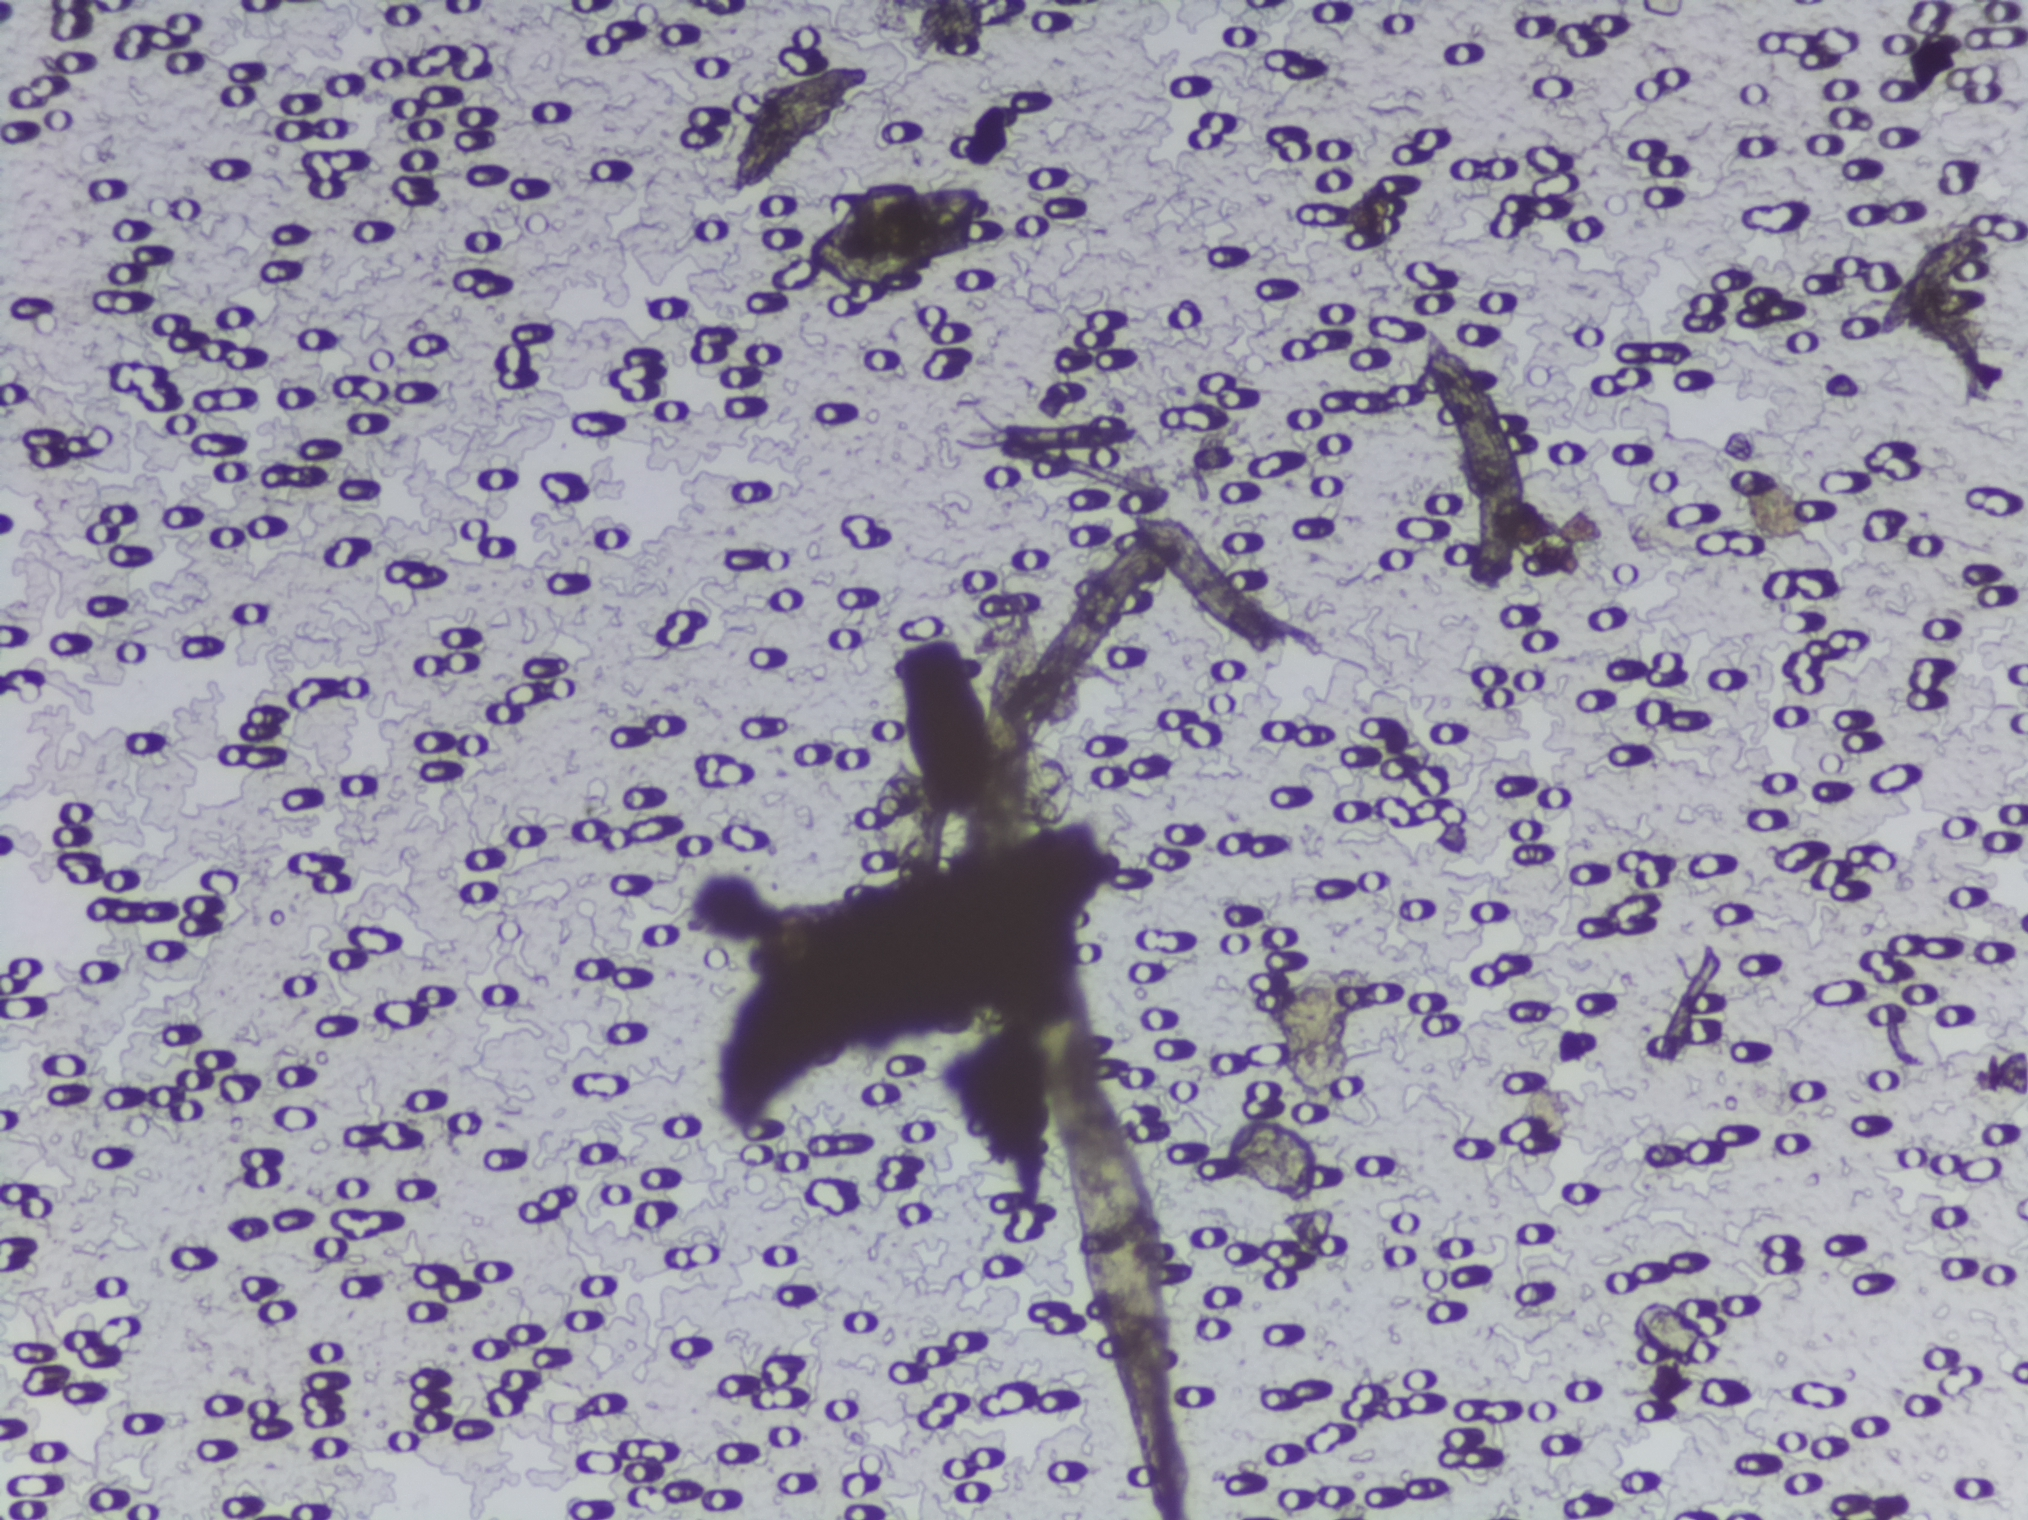
Urine filter membrane photographed through a 4× microscope objective. Field of view: about 1.5 mm wide and 1.1 mm high.
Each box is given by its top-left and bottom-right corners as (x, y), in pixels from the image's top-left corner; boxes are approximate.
The expert annotation outlines Schistosoma eggs at top-left (1268, 967), bottom-right (1362, 1095). An outlined area can hold more than one egg. A marked egg may occasionally be S. mansoni rather than S. haematobium.